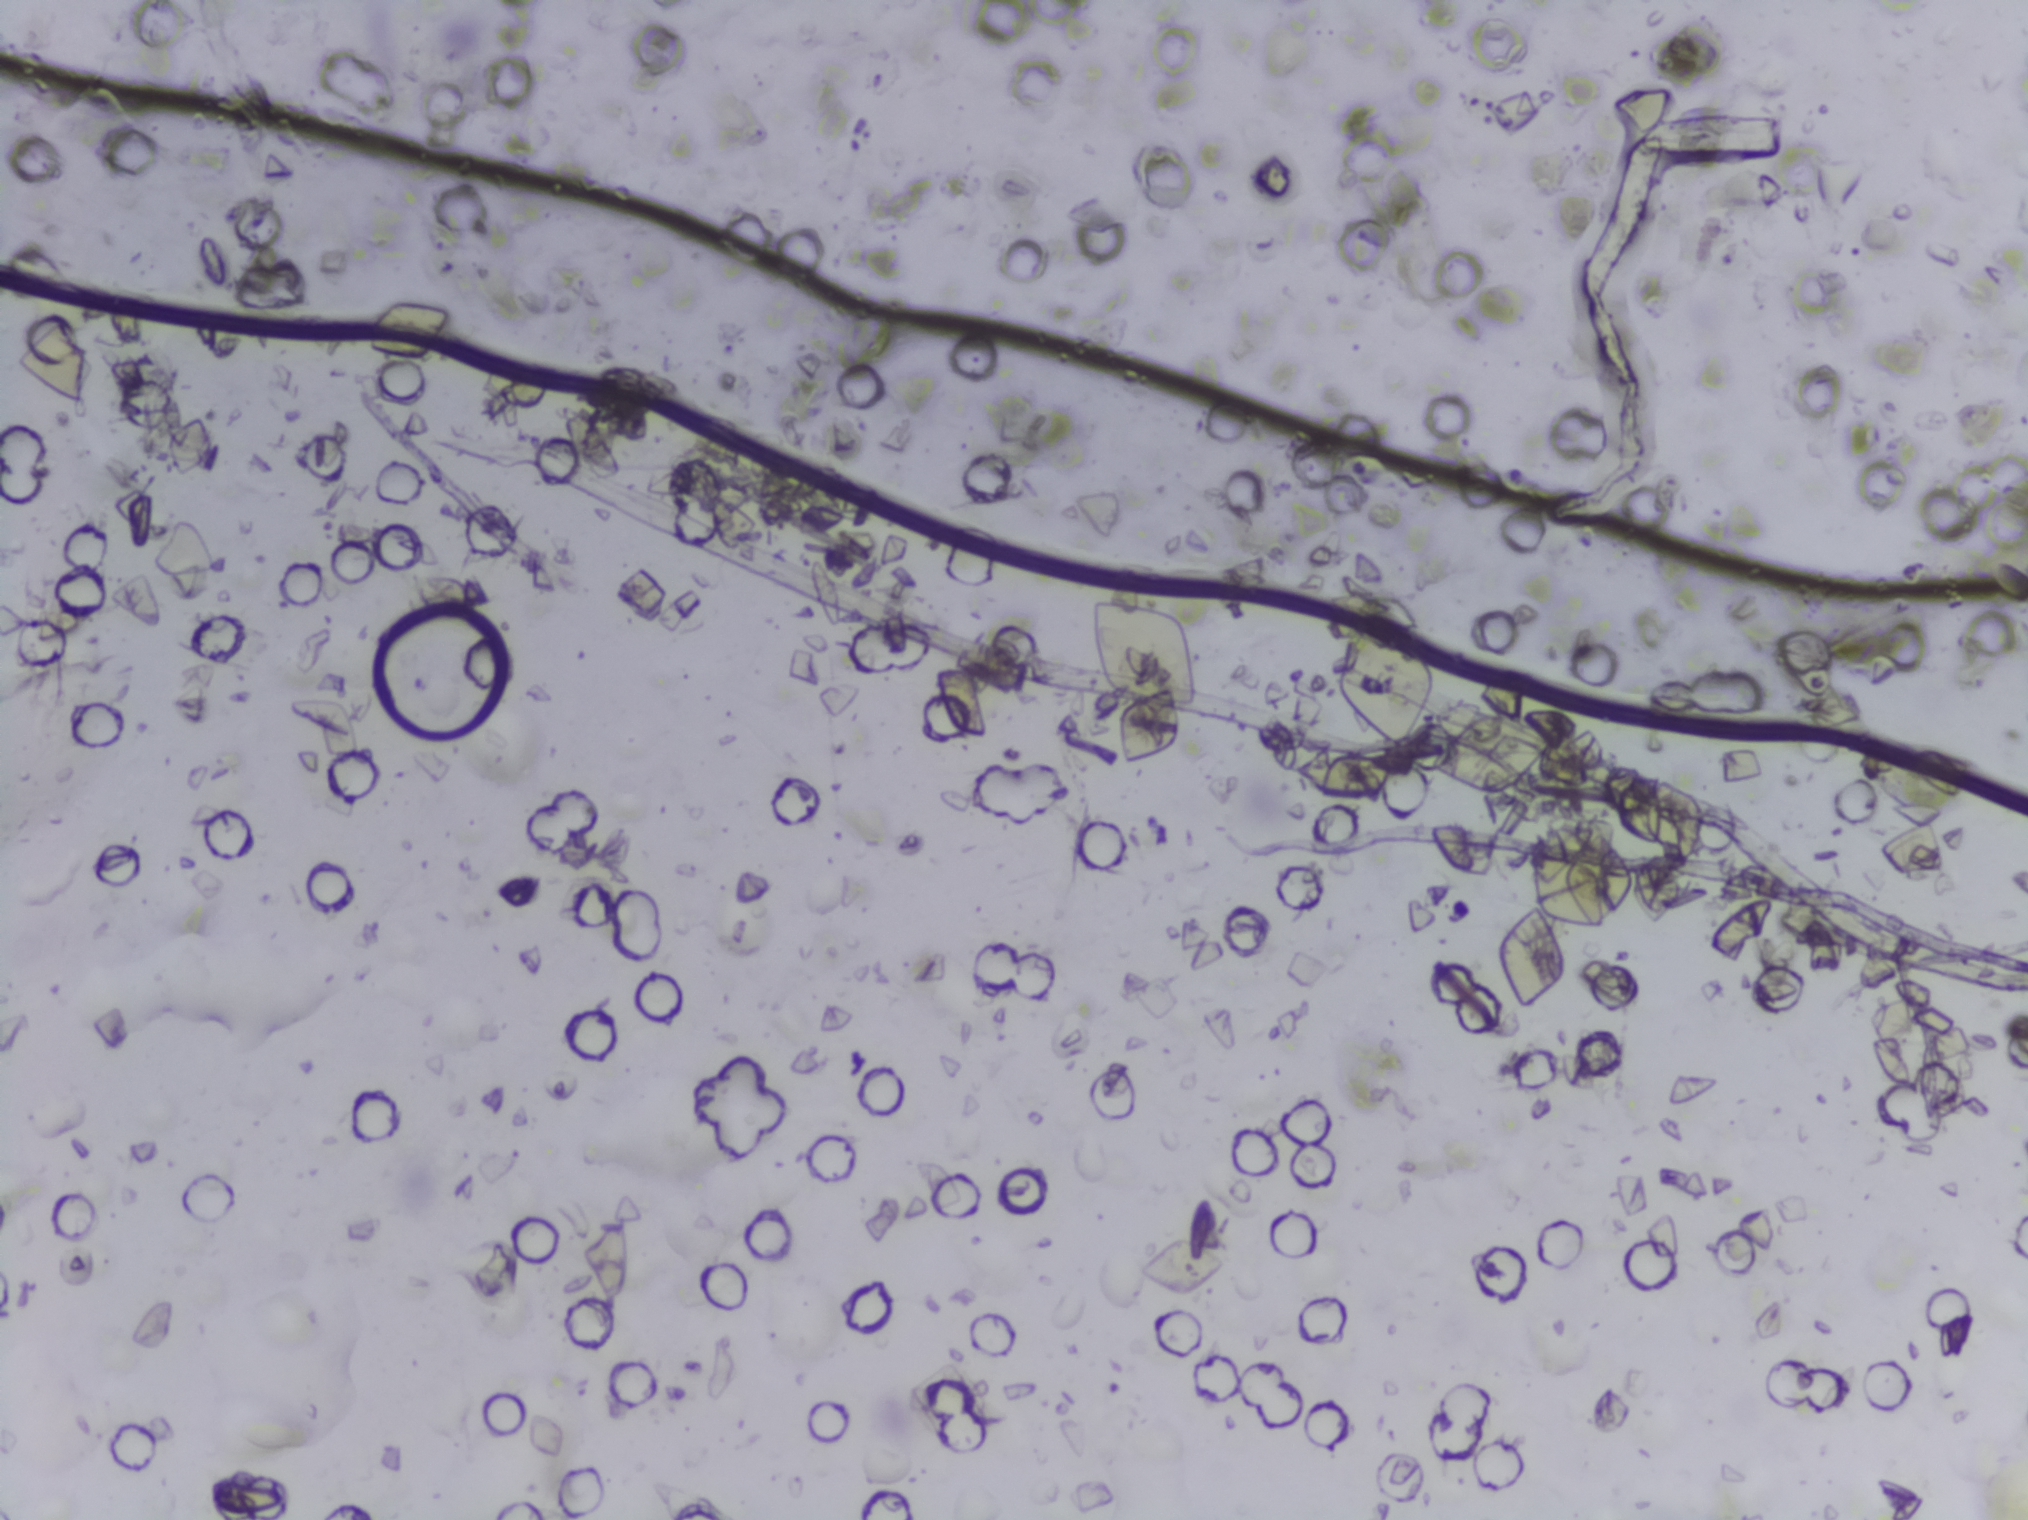
Photomicrograph of a urine filtration membrane, 4× objective. The image covers about 1.5 × 1.1 mm of the membrane.
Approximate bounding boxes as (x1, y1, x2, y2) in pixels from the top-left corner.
The expert annotation marks no Schistosoma egg in this field of view.